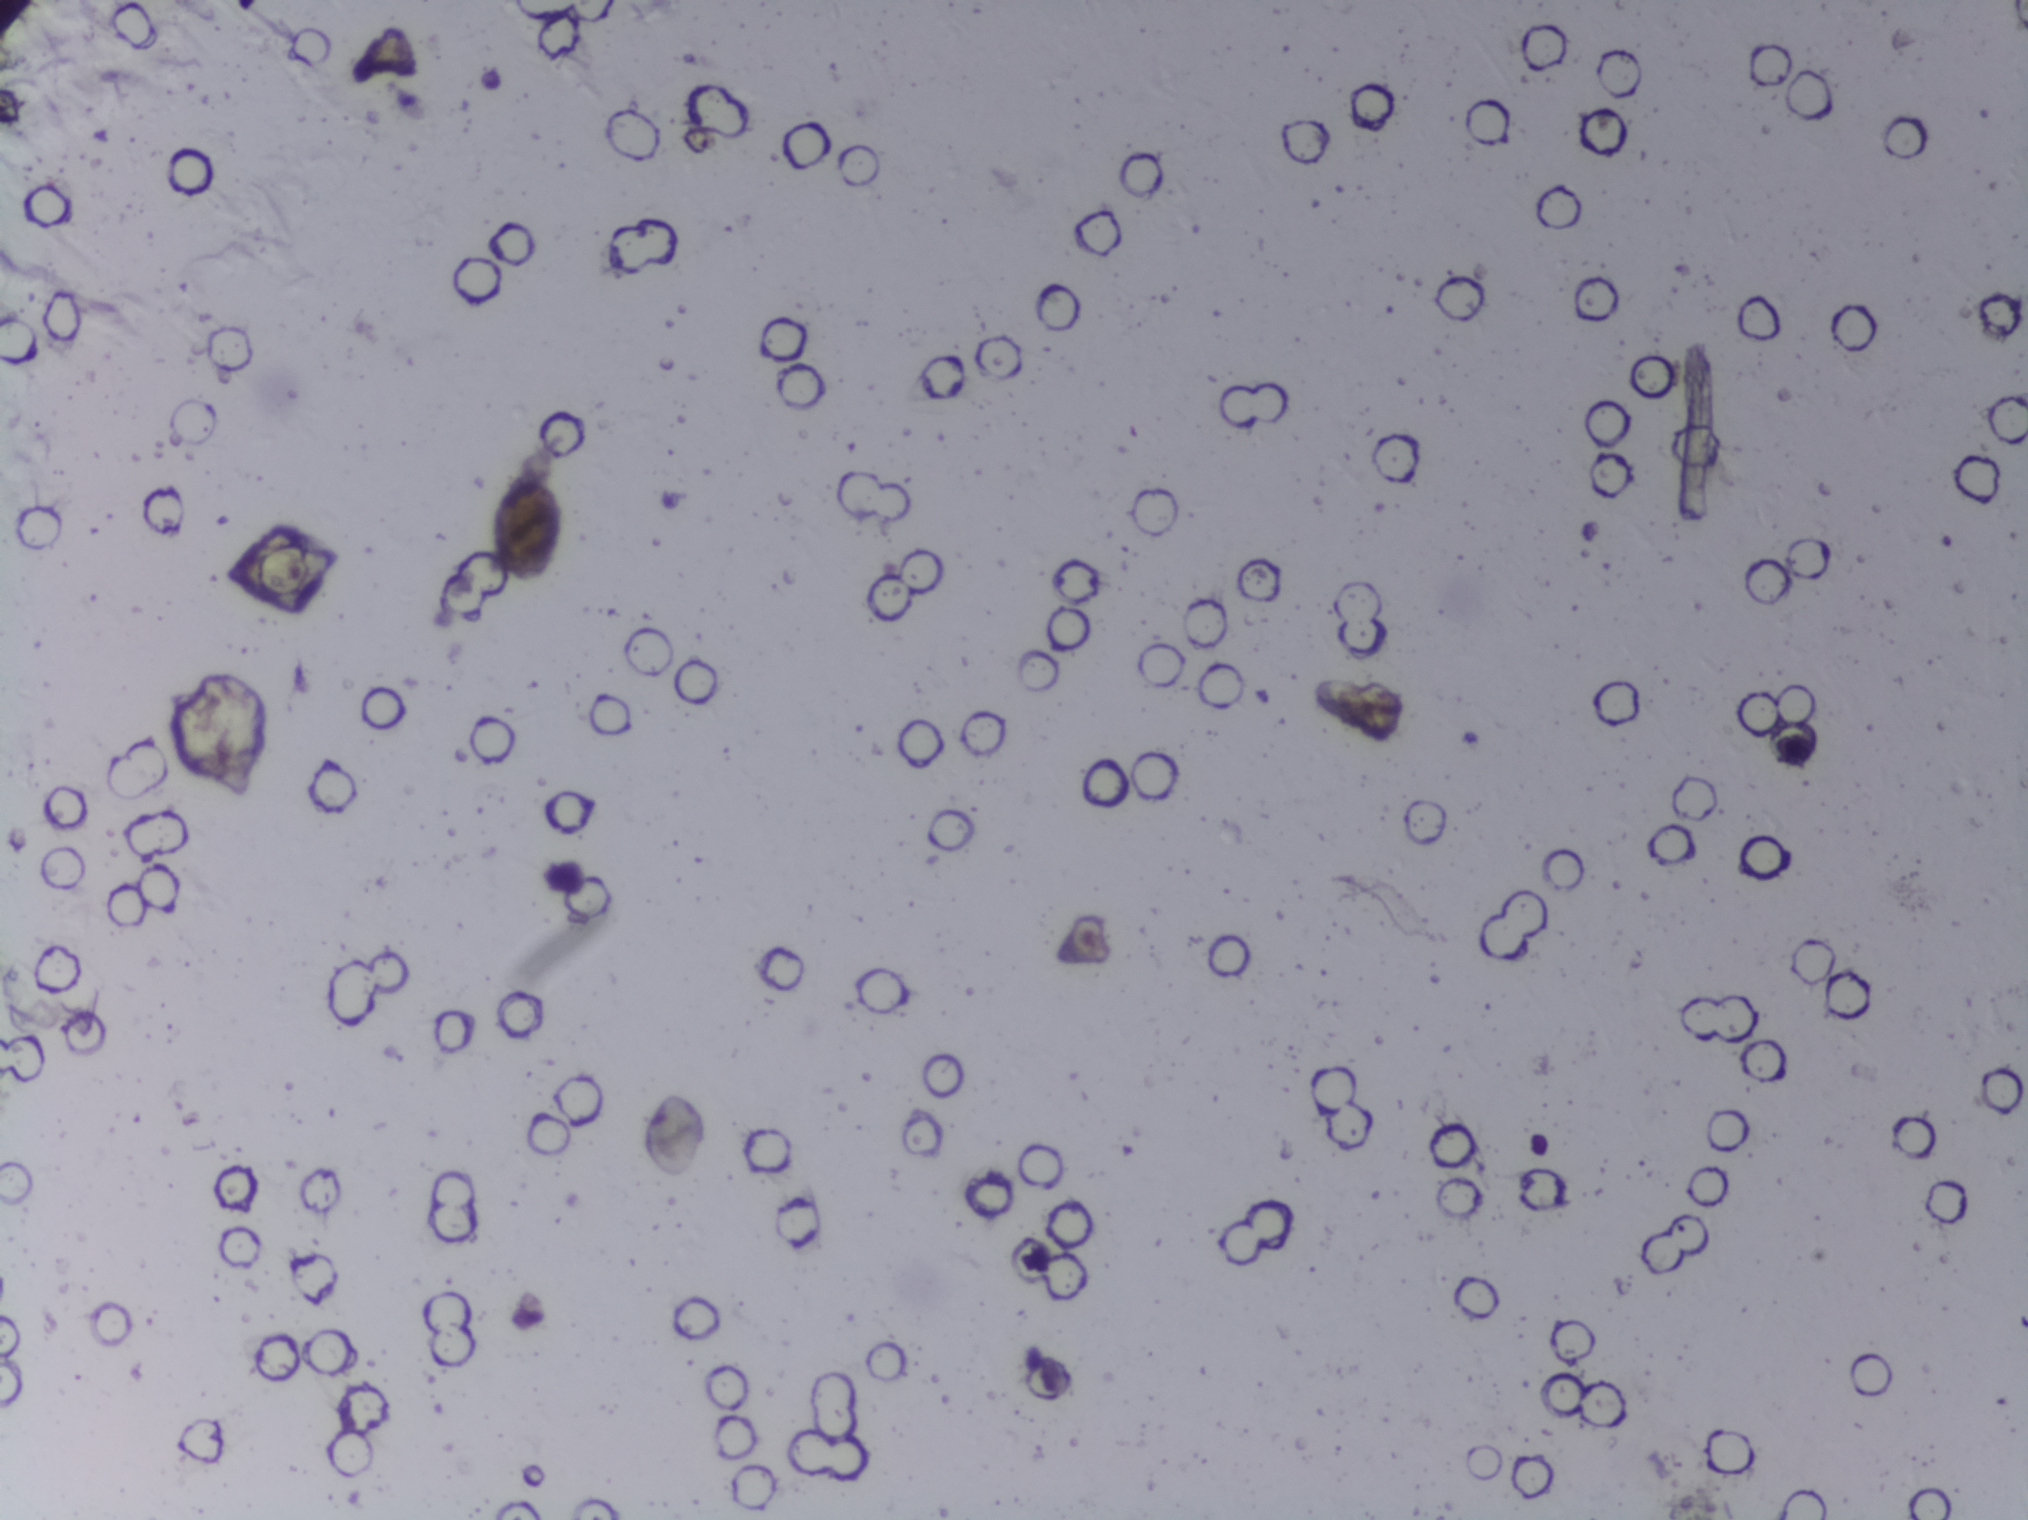
One field of view of a urine filter membrane, 4× objective, 2028 × 1520 pixels.
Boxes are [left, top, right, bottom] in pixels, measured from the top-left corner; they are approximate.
No Schistosoma egg is outlined in this image's expert annotation.